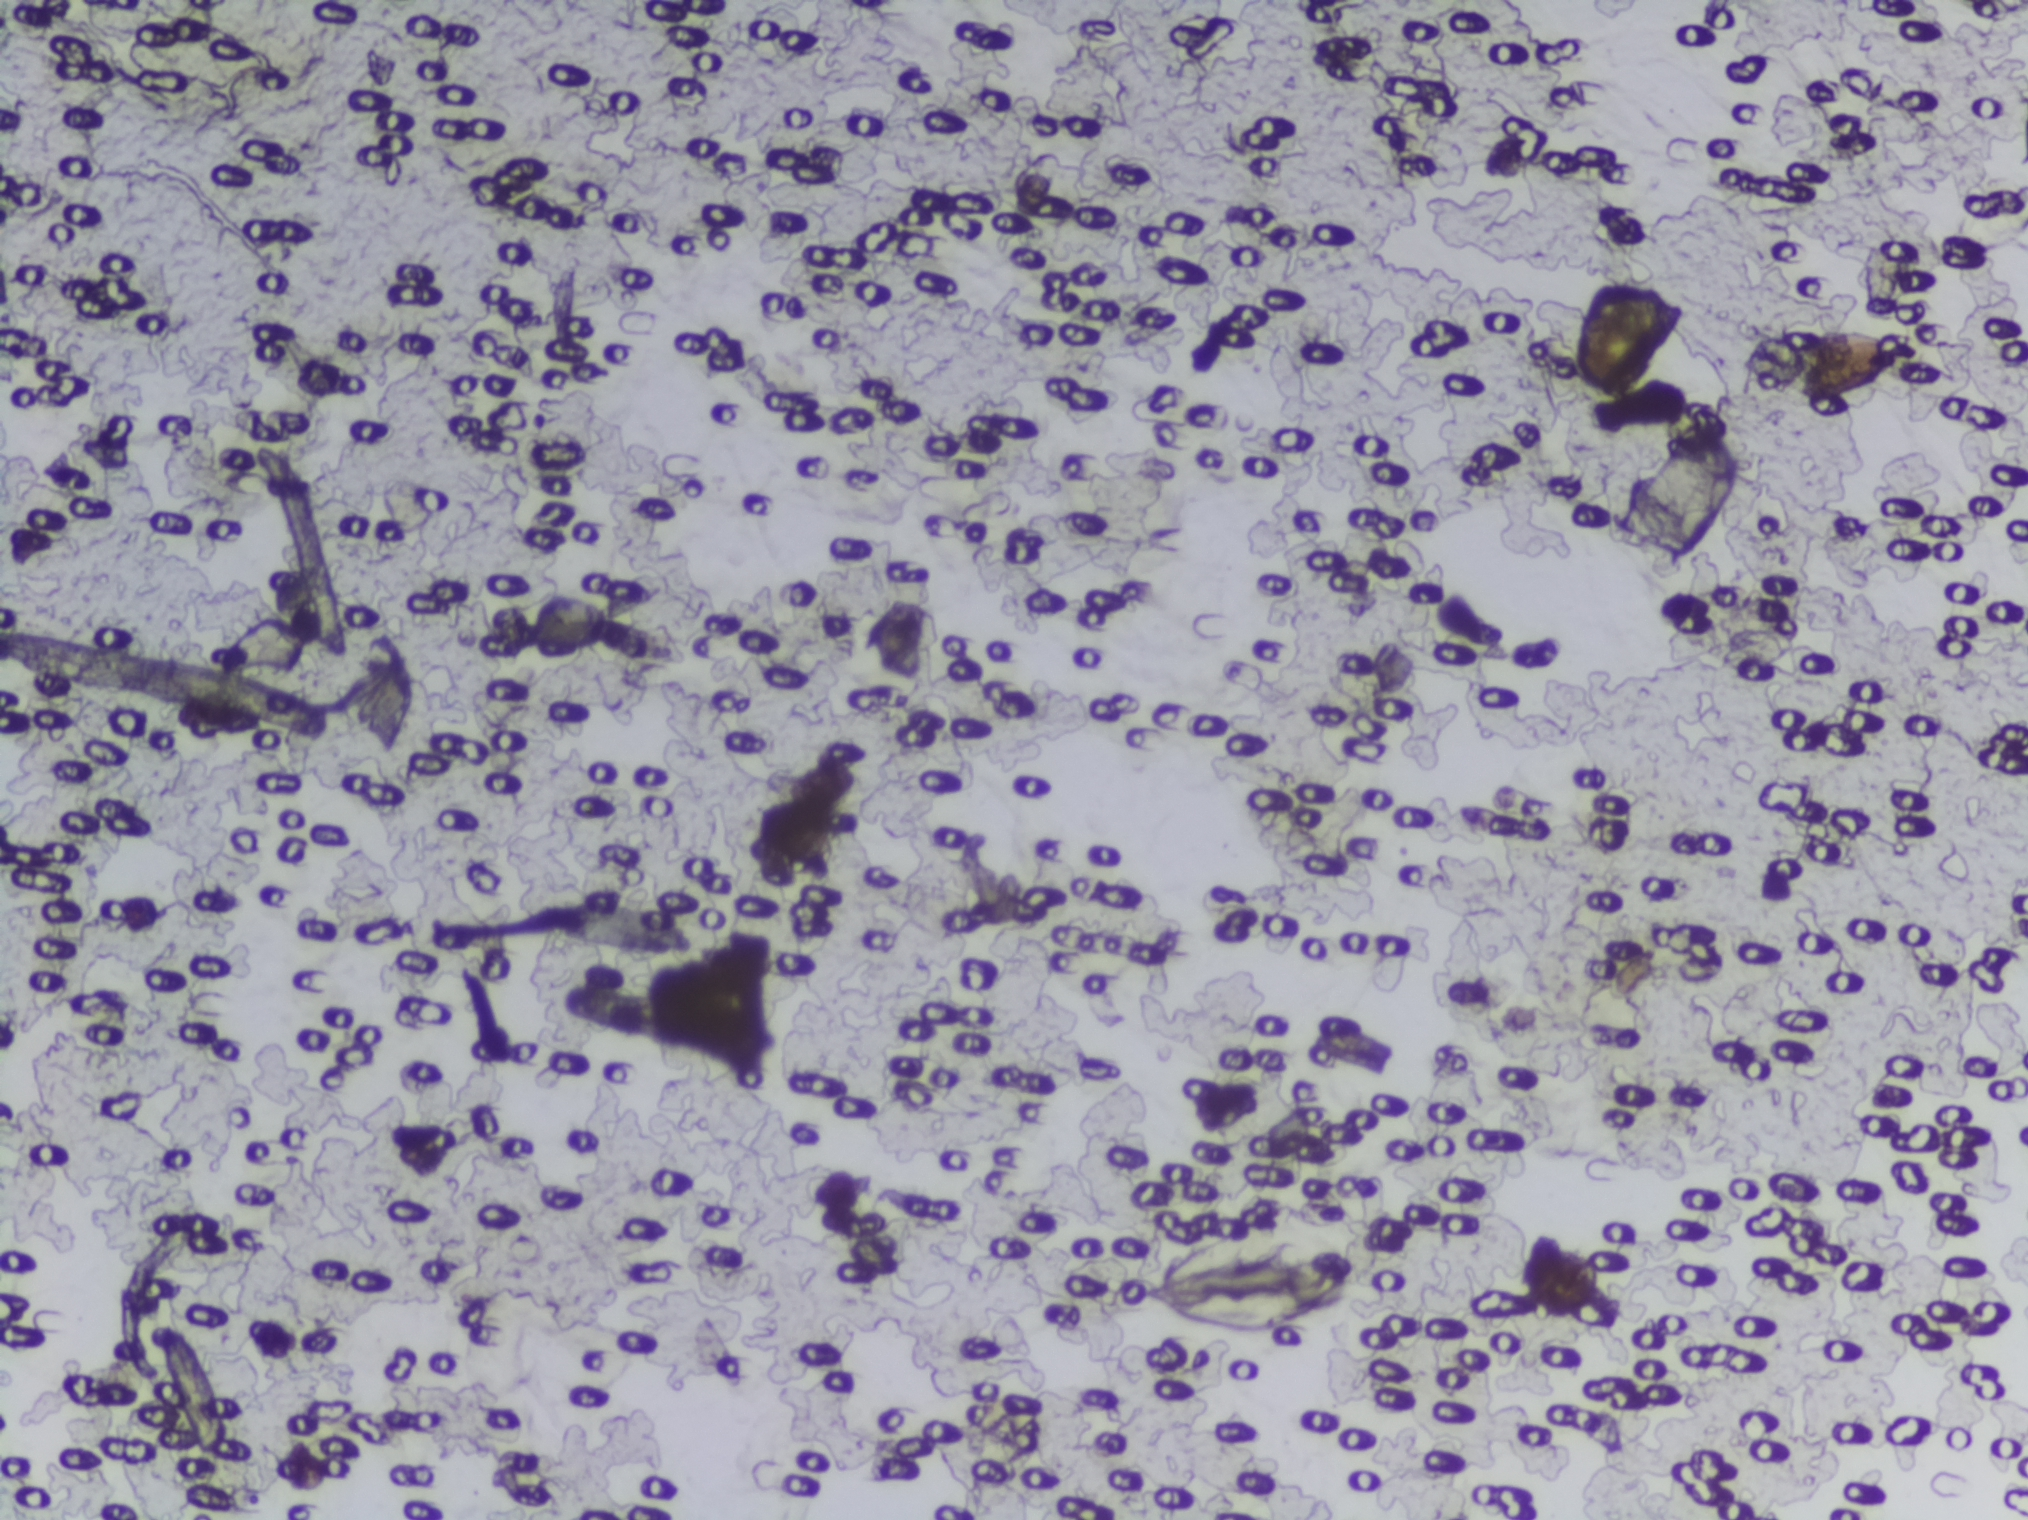
One field of view of a urine filter membrane, 4× objective, 2028 × 1520 pixels.
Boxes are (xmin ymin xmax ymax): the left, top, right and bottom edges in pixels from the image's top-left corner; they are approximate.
Schistosoma eggs are outlined in one area of this image: (xmin=1123 ymin=1198 xmax=1370 ymax=1350). A single outlined area may contain several eggs. A marked egg may occasionally be S. mansoni rather than S. haematobium.